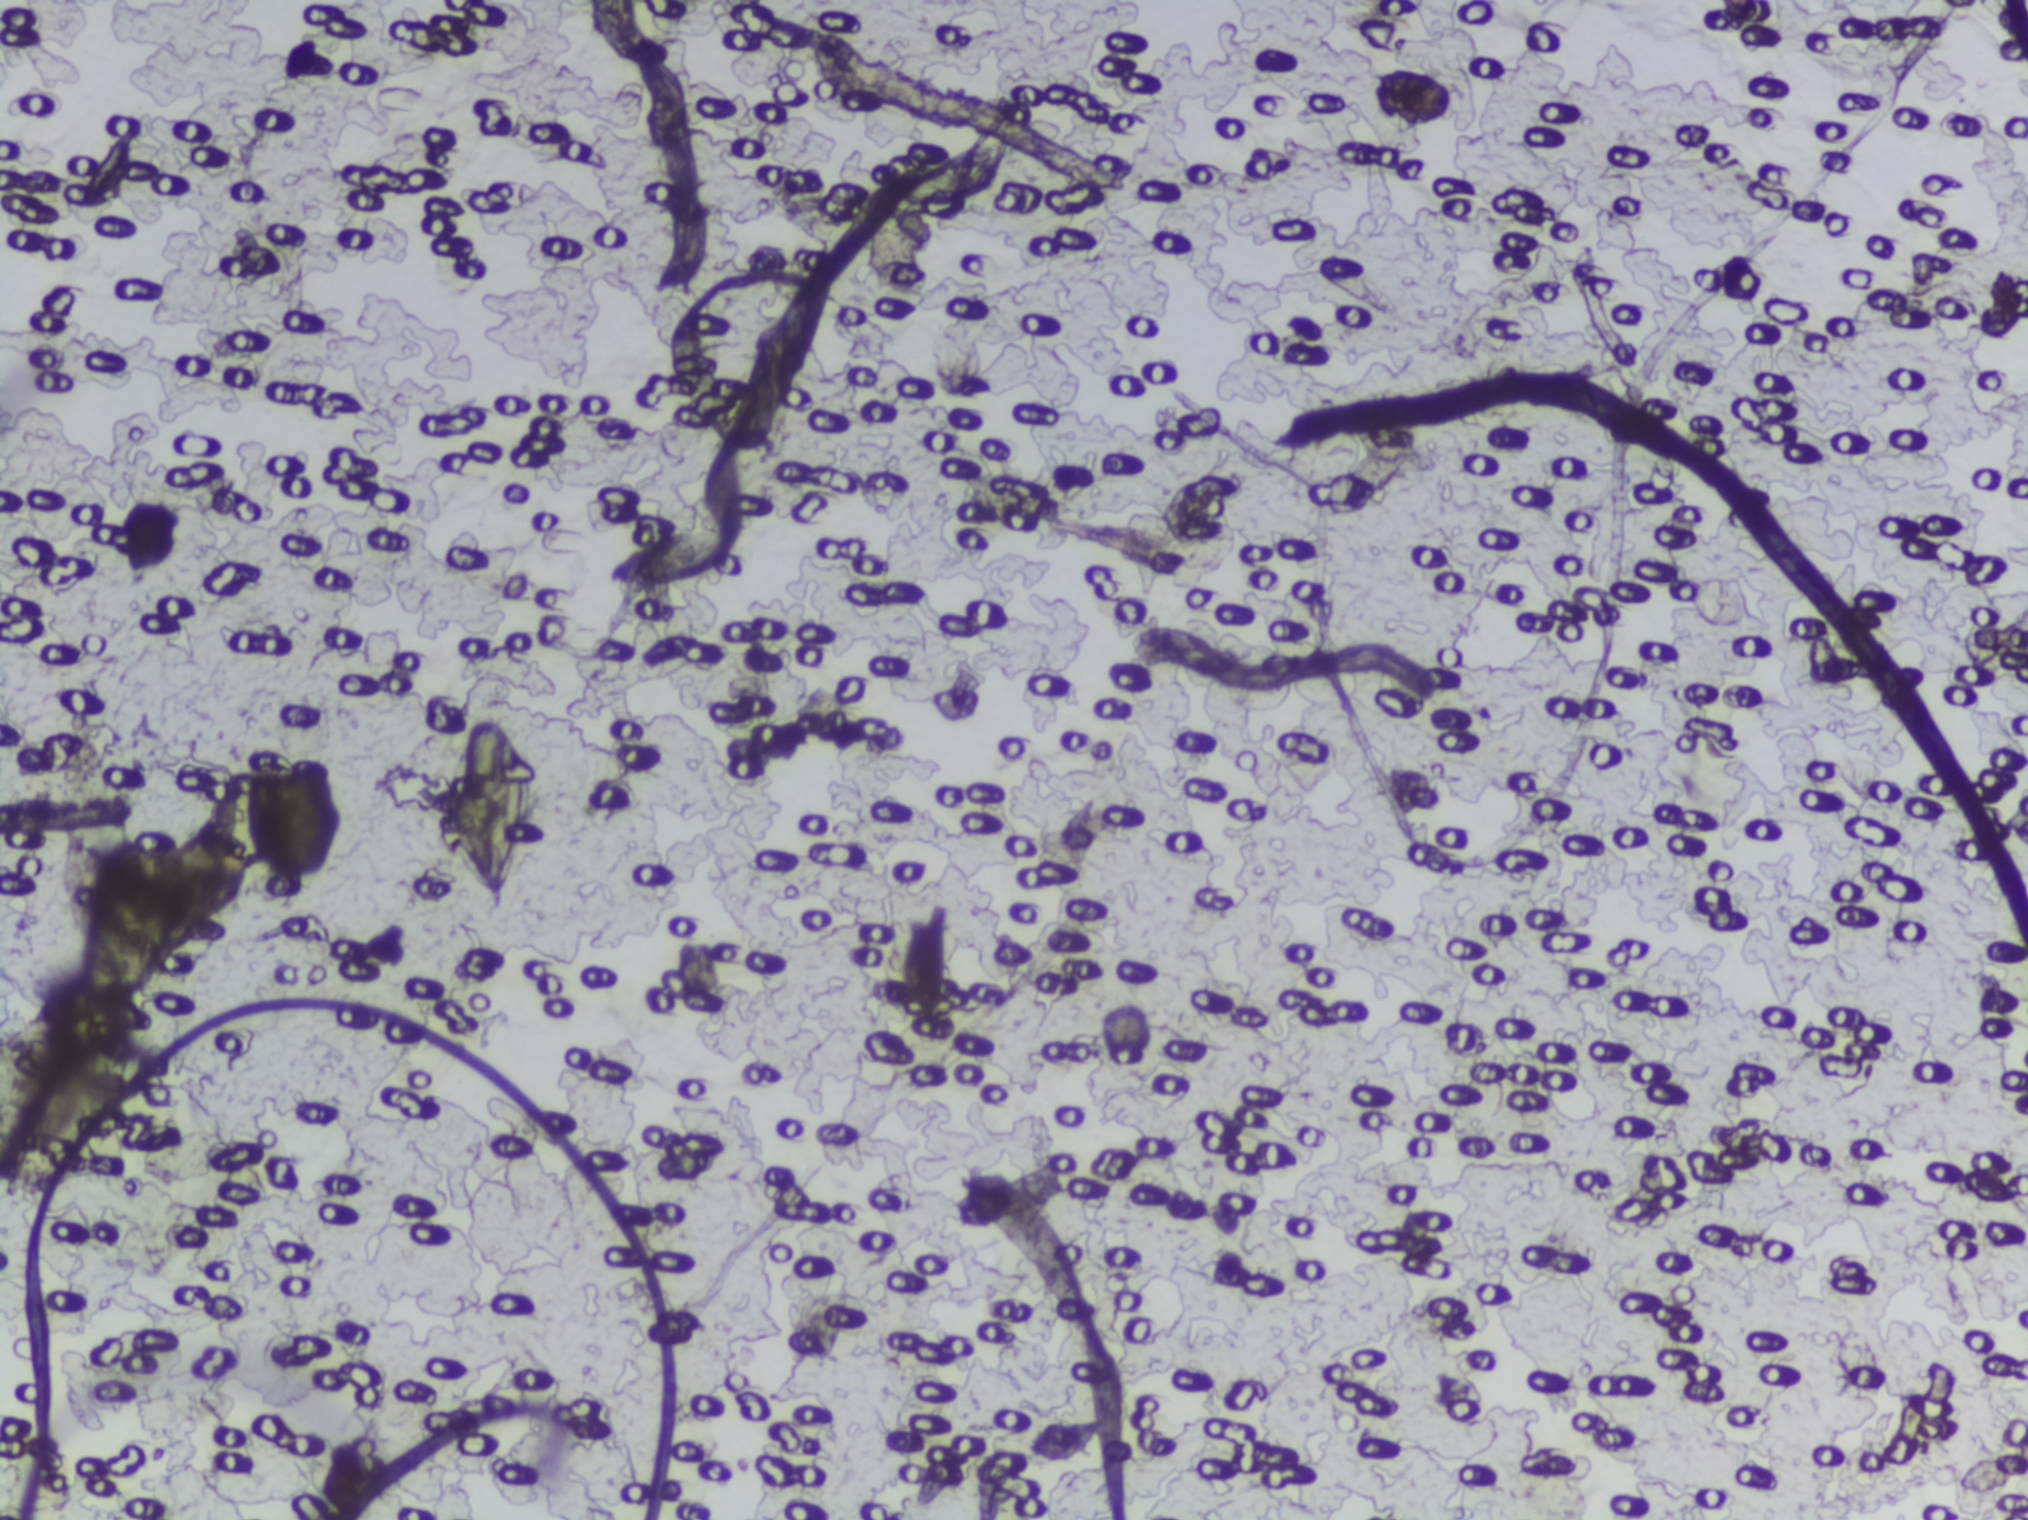
Urine filter membrane photographed through a 4× microscope objective.
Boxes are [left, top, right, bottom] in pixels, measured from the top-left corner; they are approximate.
One area of this image is outlined as Schistosoma eggs: [435, 719, 551, 919]. Eggs that touch can end up inside the same outlined area.